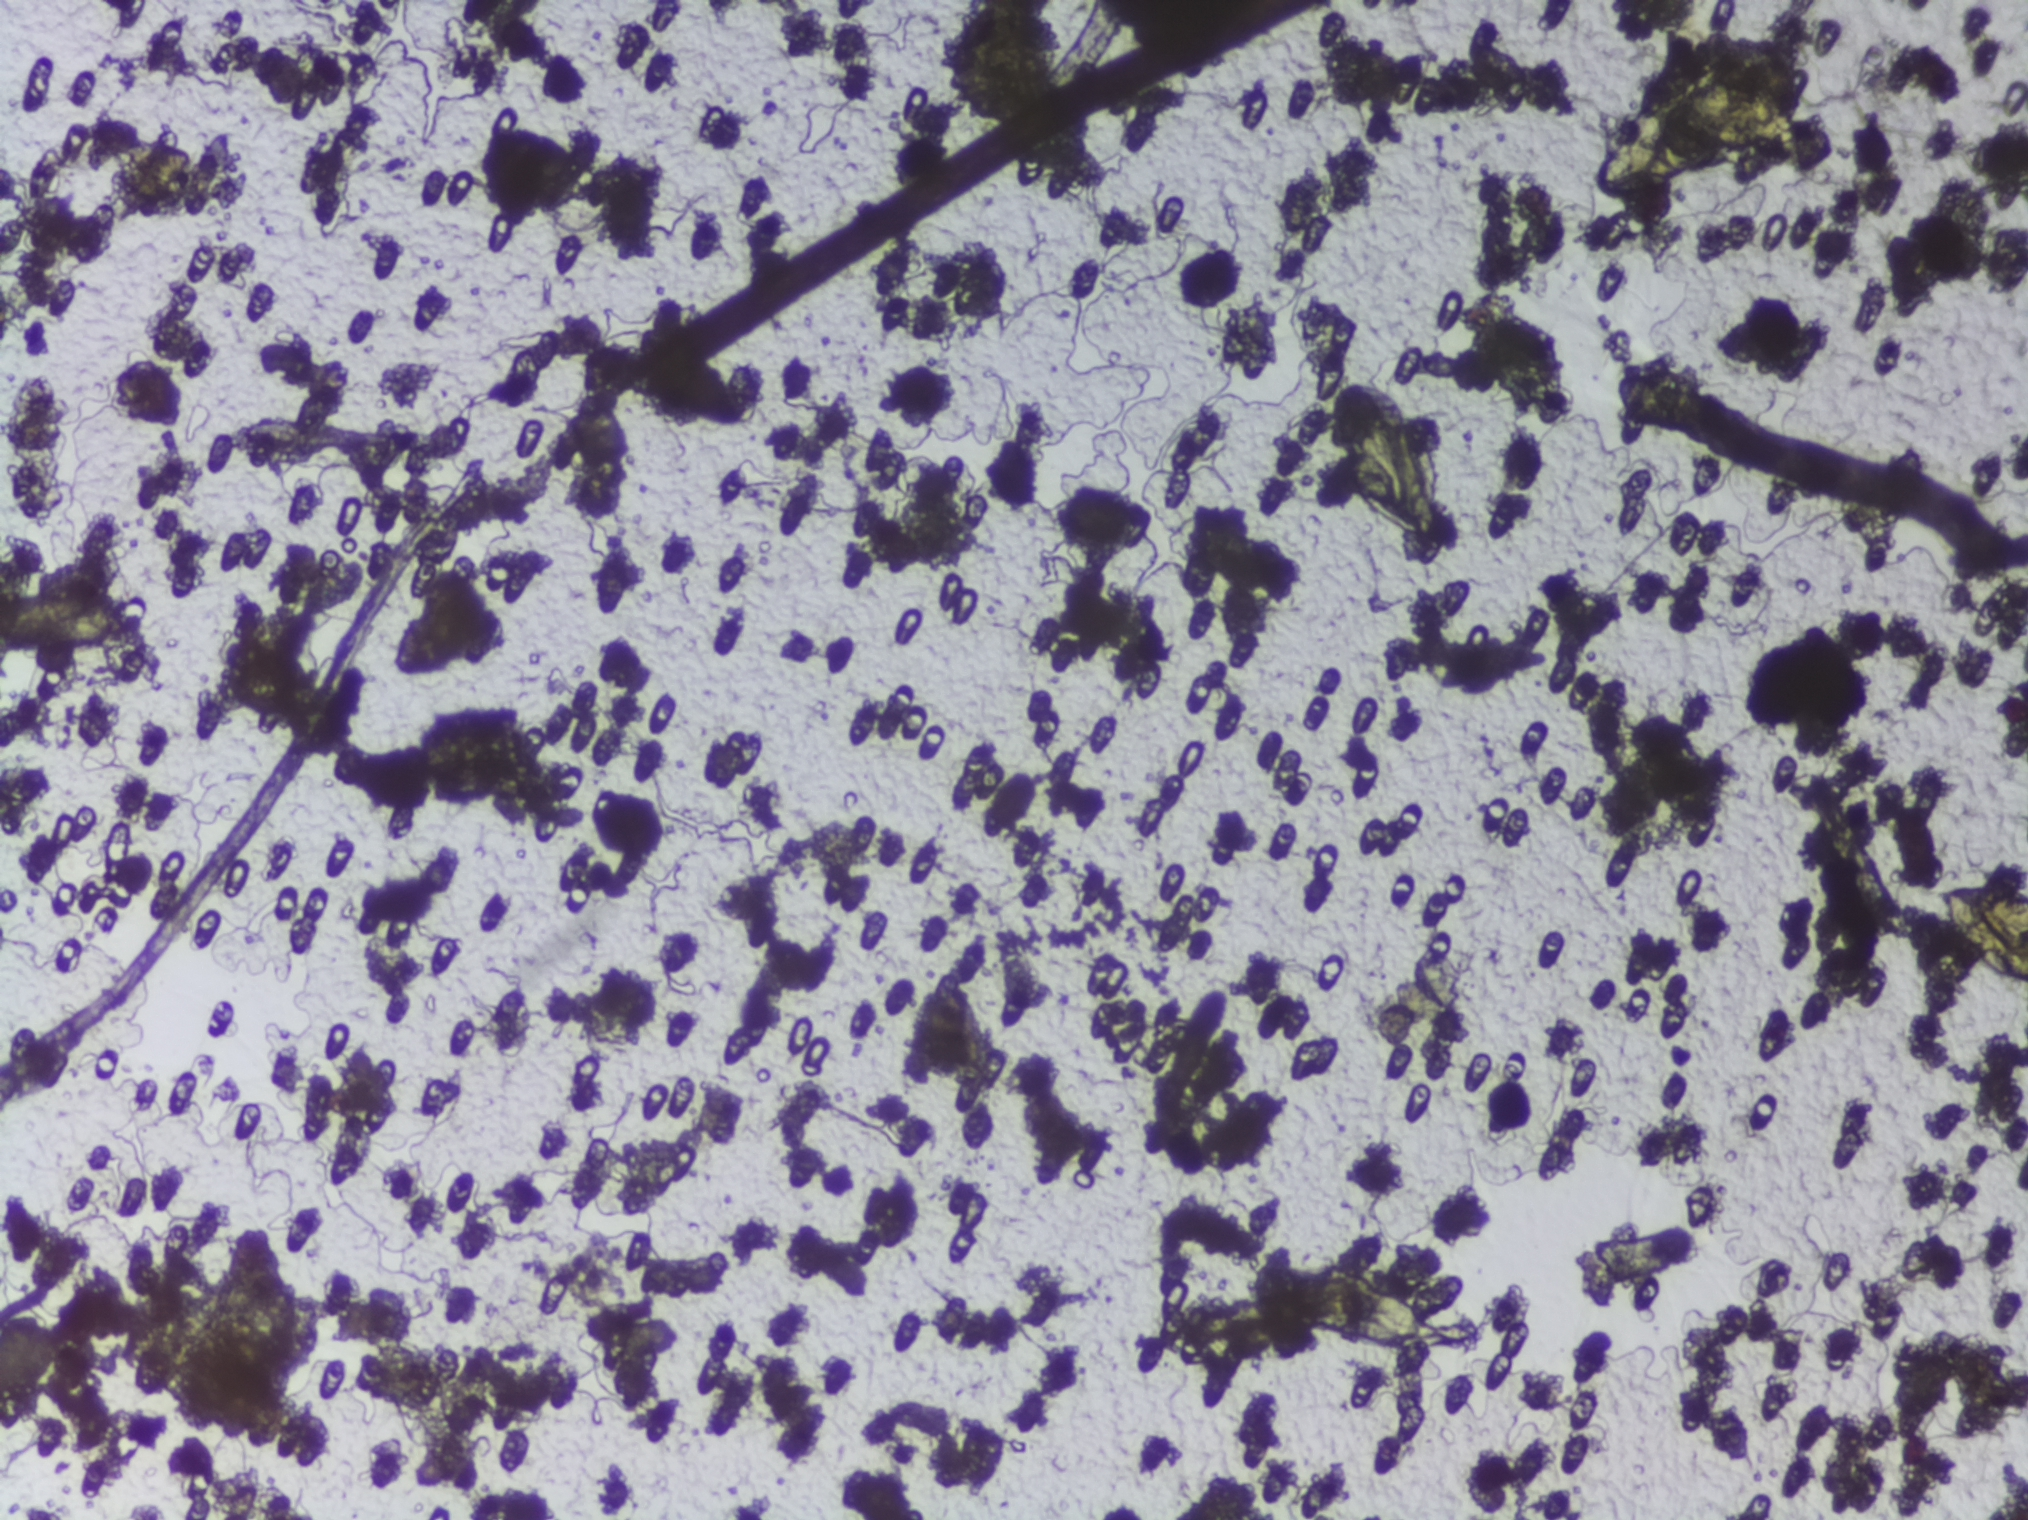
One field of view of a urine filter membrane, 4× objective, 2028 × 1520 pixels.
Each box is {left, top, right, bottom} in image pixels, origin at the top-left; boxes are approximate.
Four areas of this image are outlined as Schistosoma eggs, from left to right: {0, 589, 125, 651} (reaching the left edge of the frame); {1337, 381, 1442, 553}; {1594, 62, 1819, 199}; {1939, 885, 2027, 984} (reaching the right edge of the frame). A single outlined area may contain several eggs. A marked egg may occasionally be S. mansoni rather than S. haematobium.